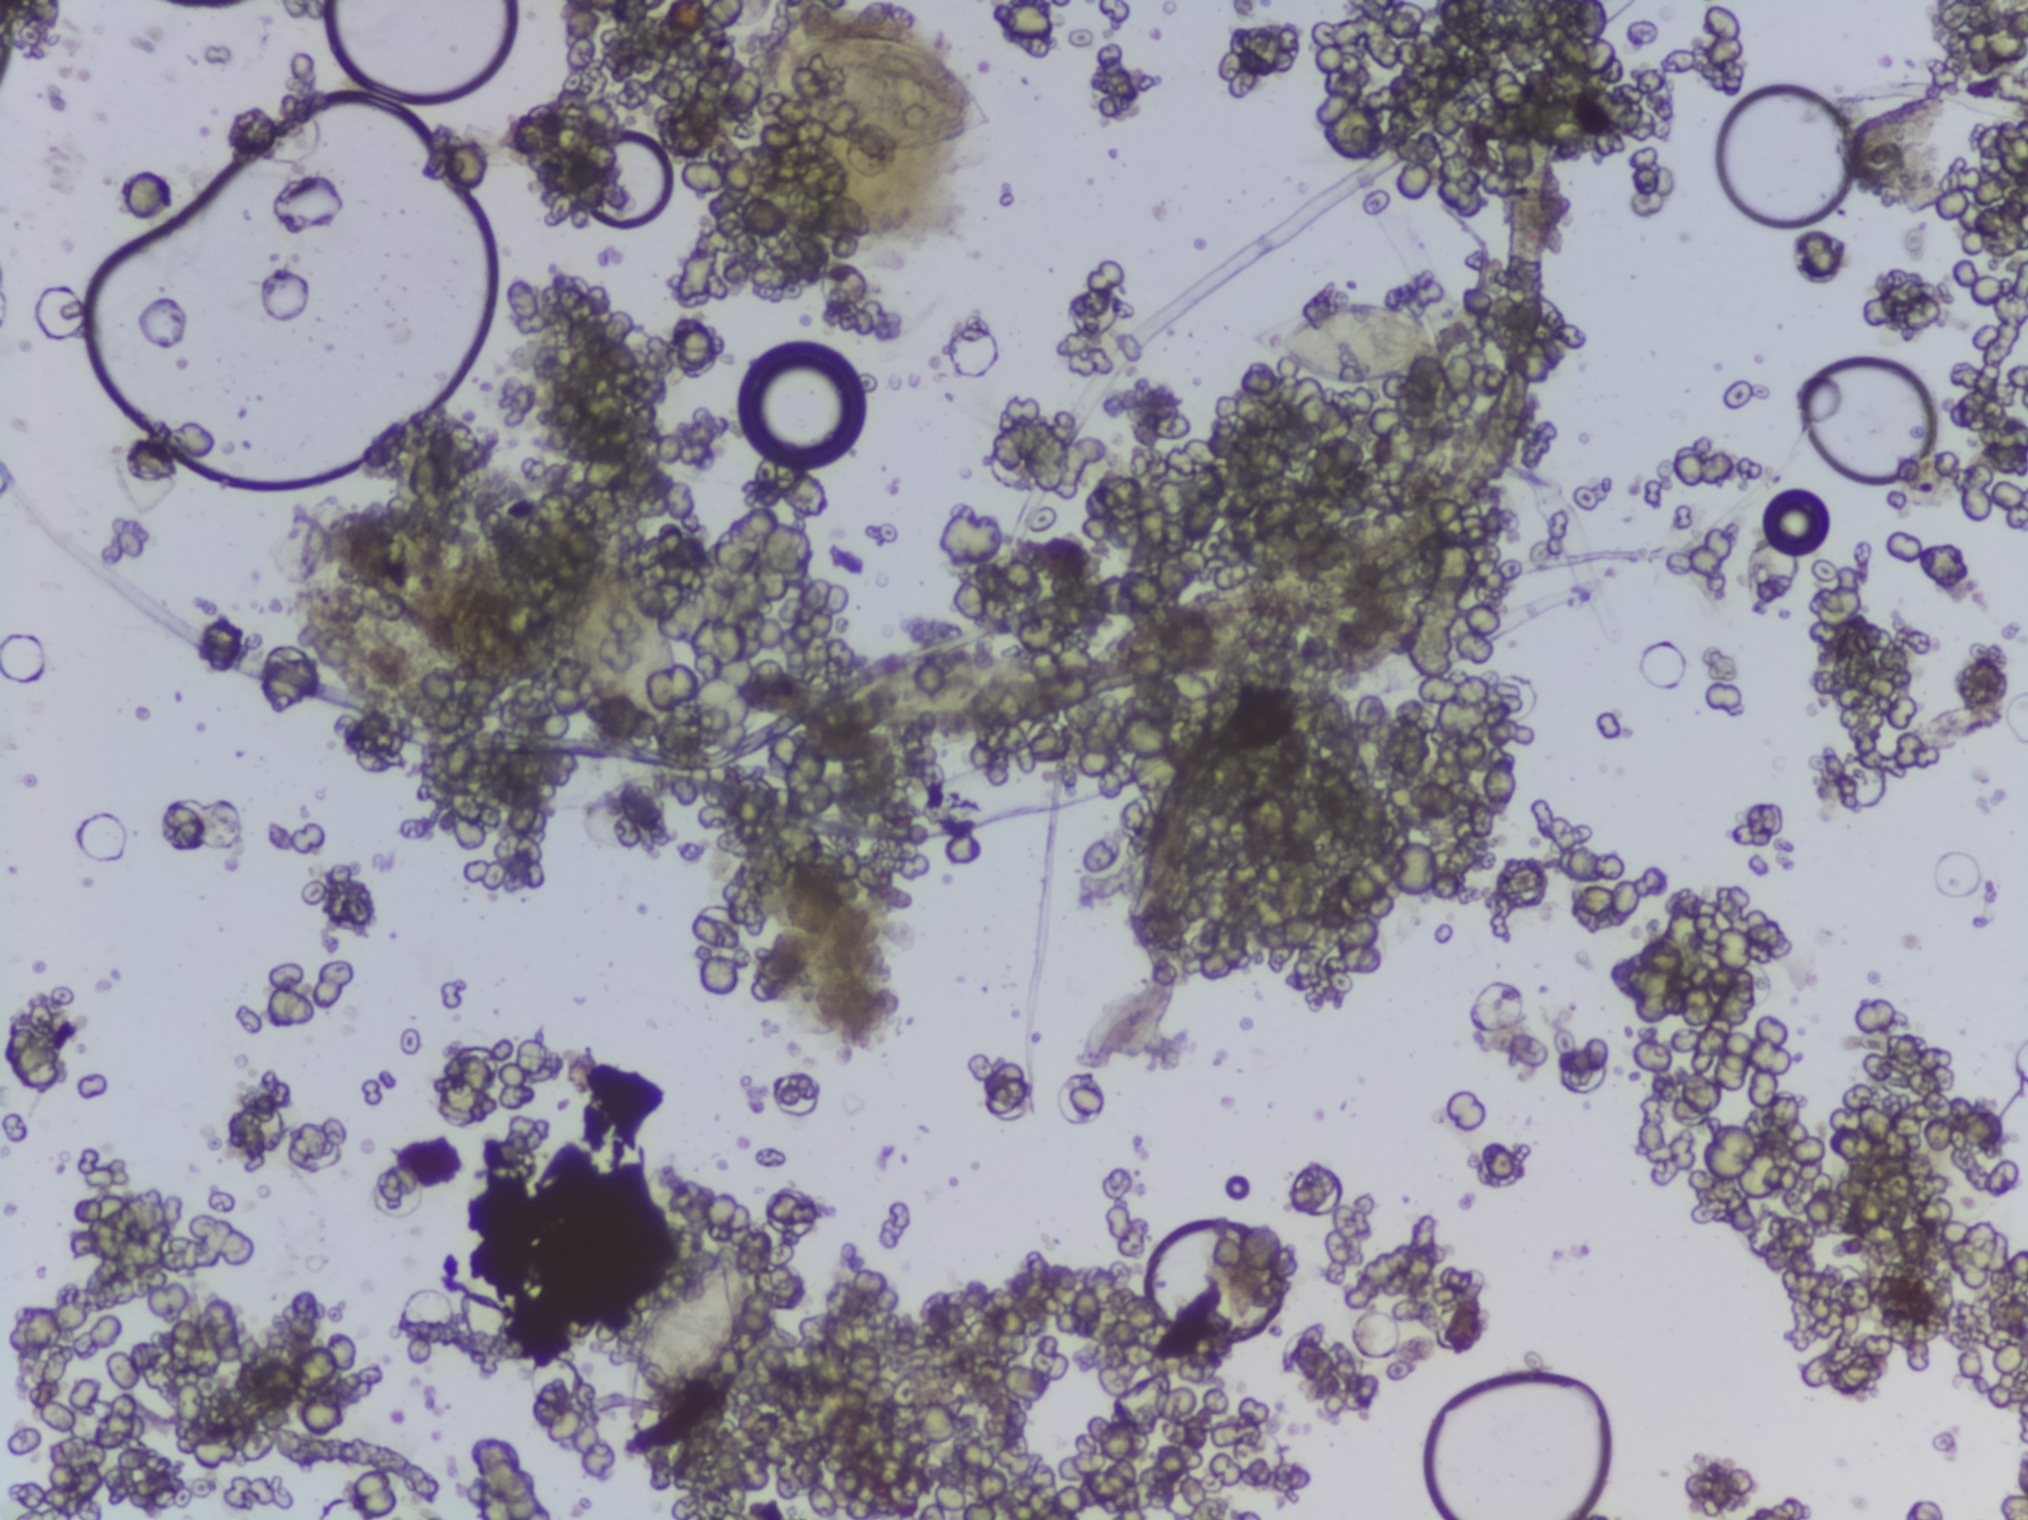
Urine filtration membrane under a 4× objective, photographed by an automated digital microscope.
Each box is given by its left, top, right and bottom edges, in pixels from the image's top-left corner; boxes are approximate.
The expert annotation outlines Schistosoma eggs at (left=561, top=548, right=682, bottom=762); (left=625, top=1260, right=741, bottom=1458); (left=748, top=27, right=993, bottom=149); (left=1248, top=296, right=1446, bottom=386) (left to right). About 2.3% of the image's pixels are marked (the marked pixels themselves, not the boxes around them). Eggs that touch can end up inside the same outlined area.